Urine filtration membrane under a 4× objective, photographed by an automated digital microscope.
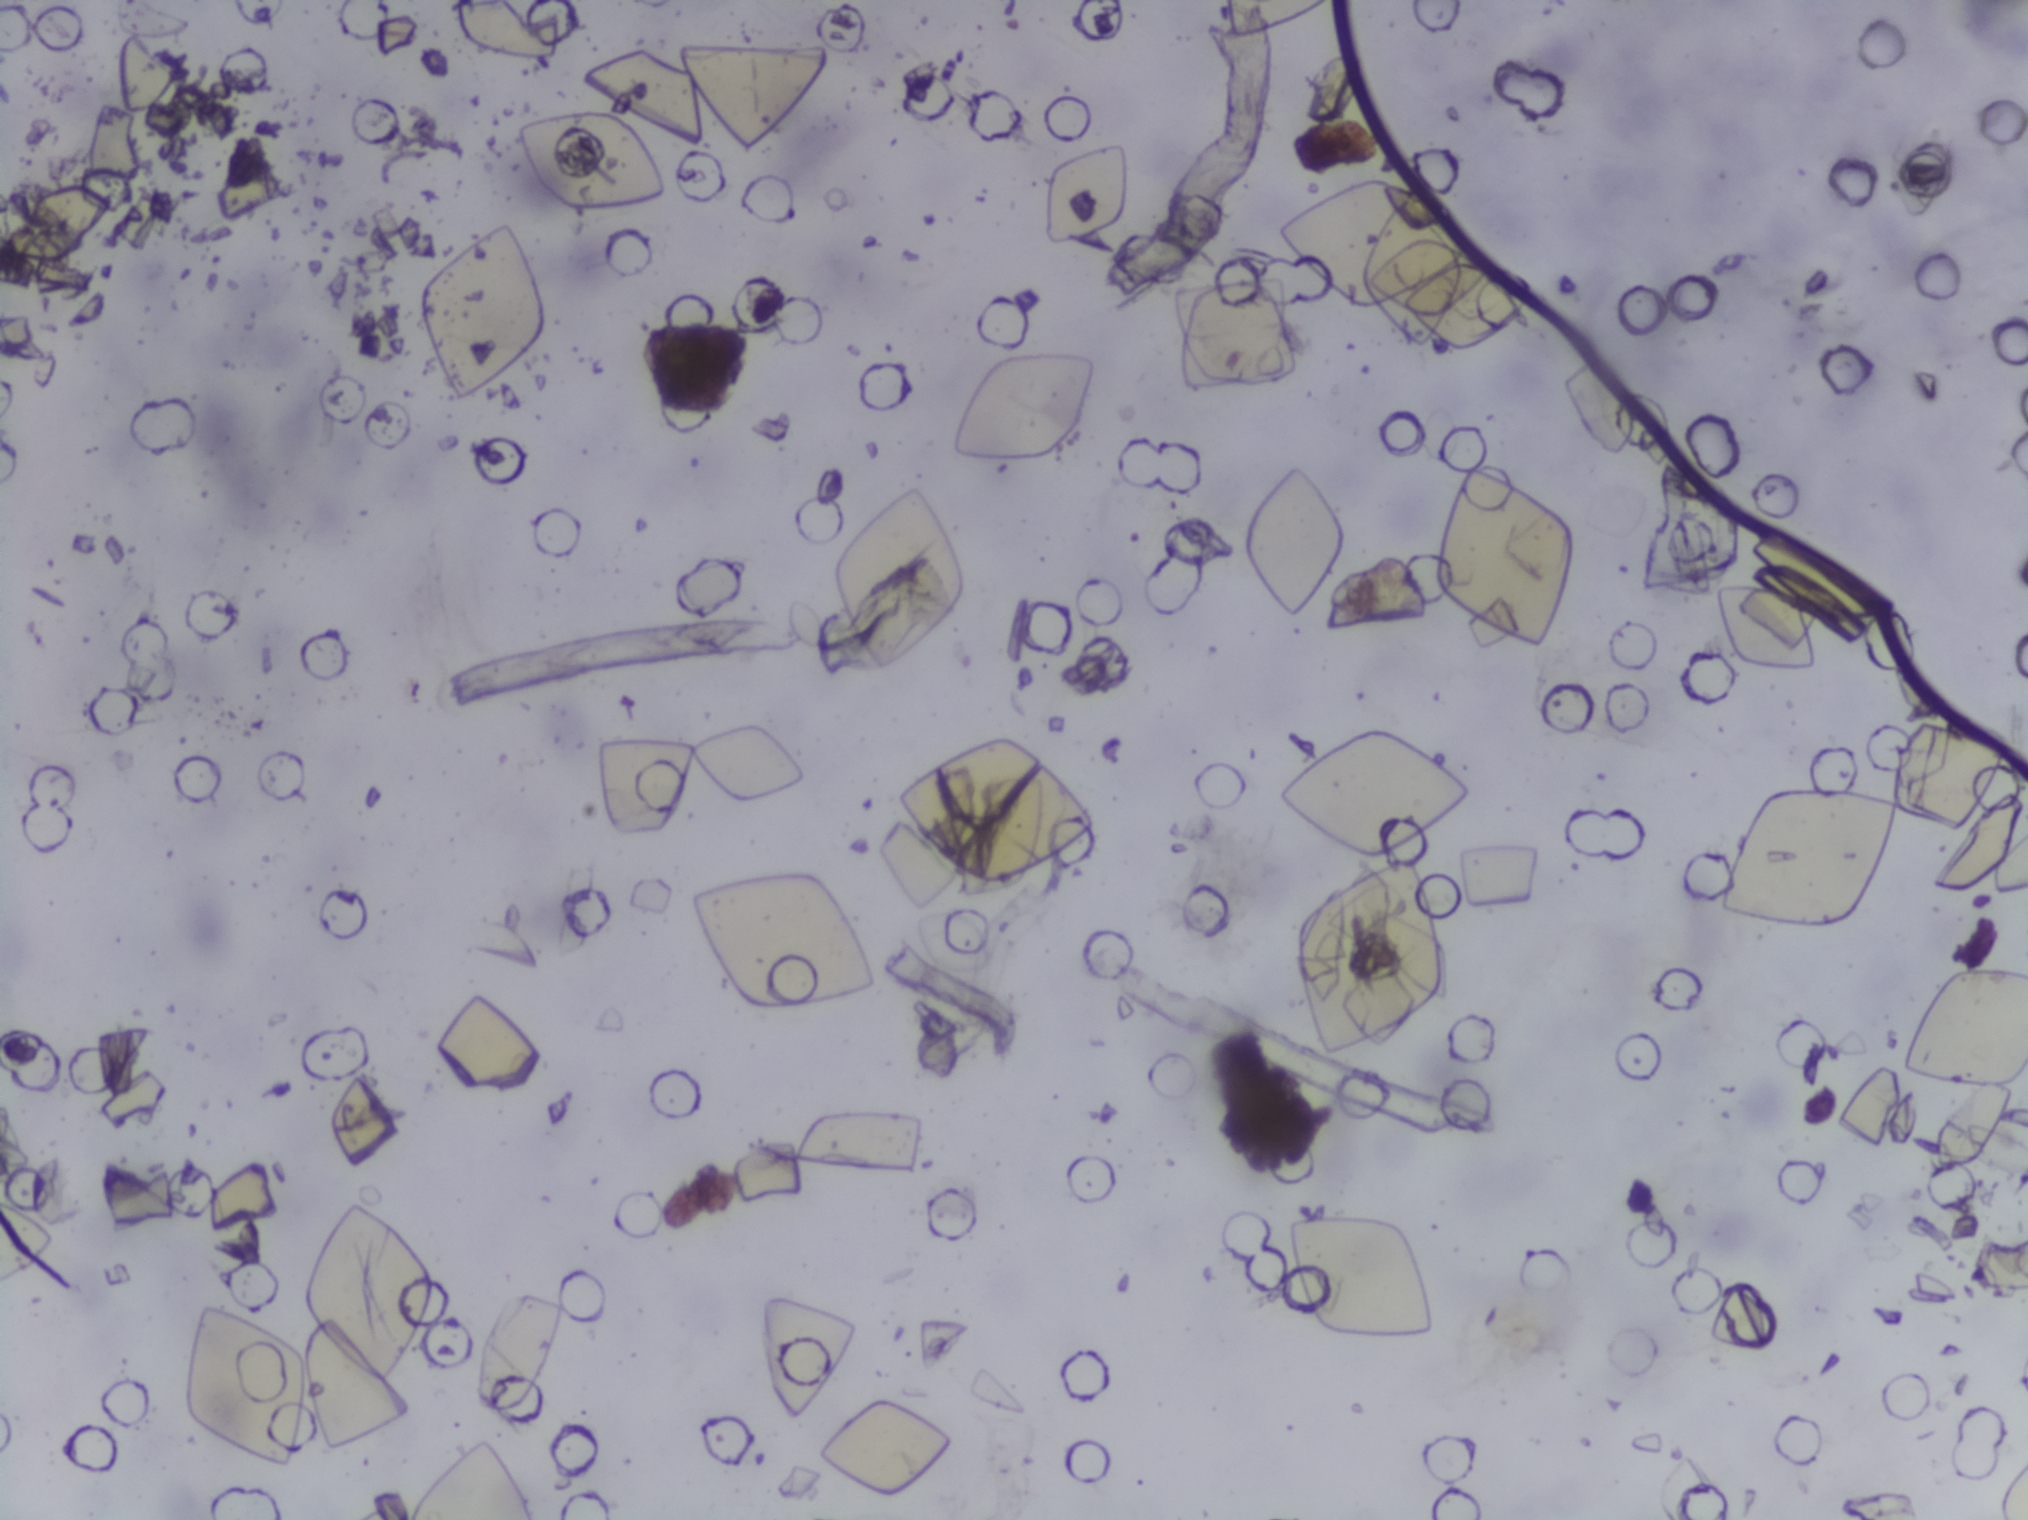
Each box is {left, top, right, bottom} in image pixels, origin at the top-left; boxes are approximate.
The expert annotation marks no Schistosoma egg in this field of view.